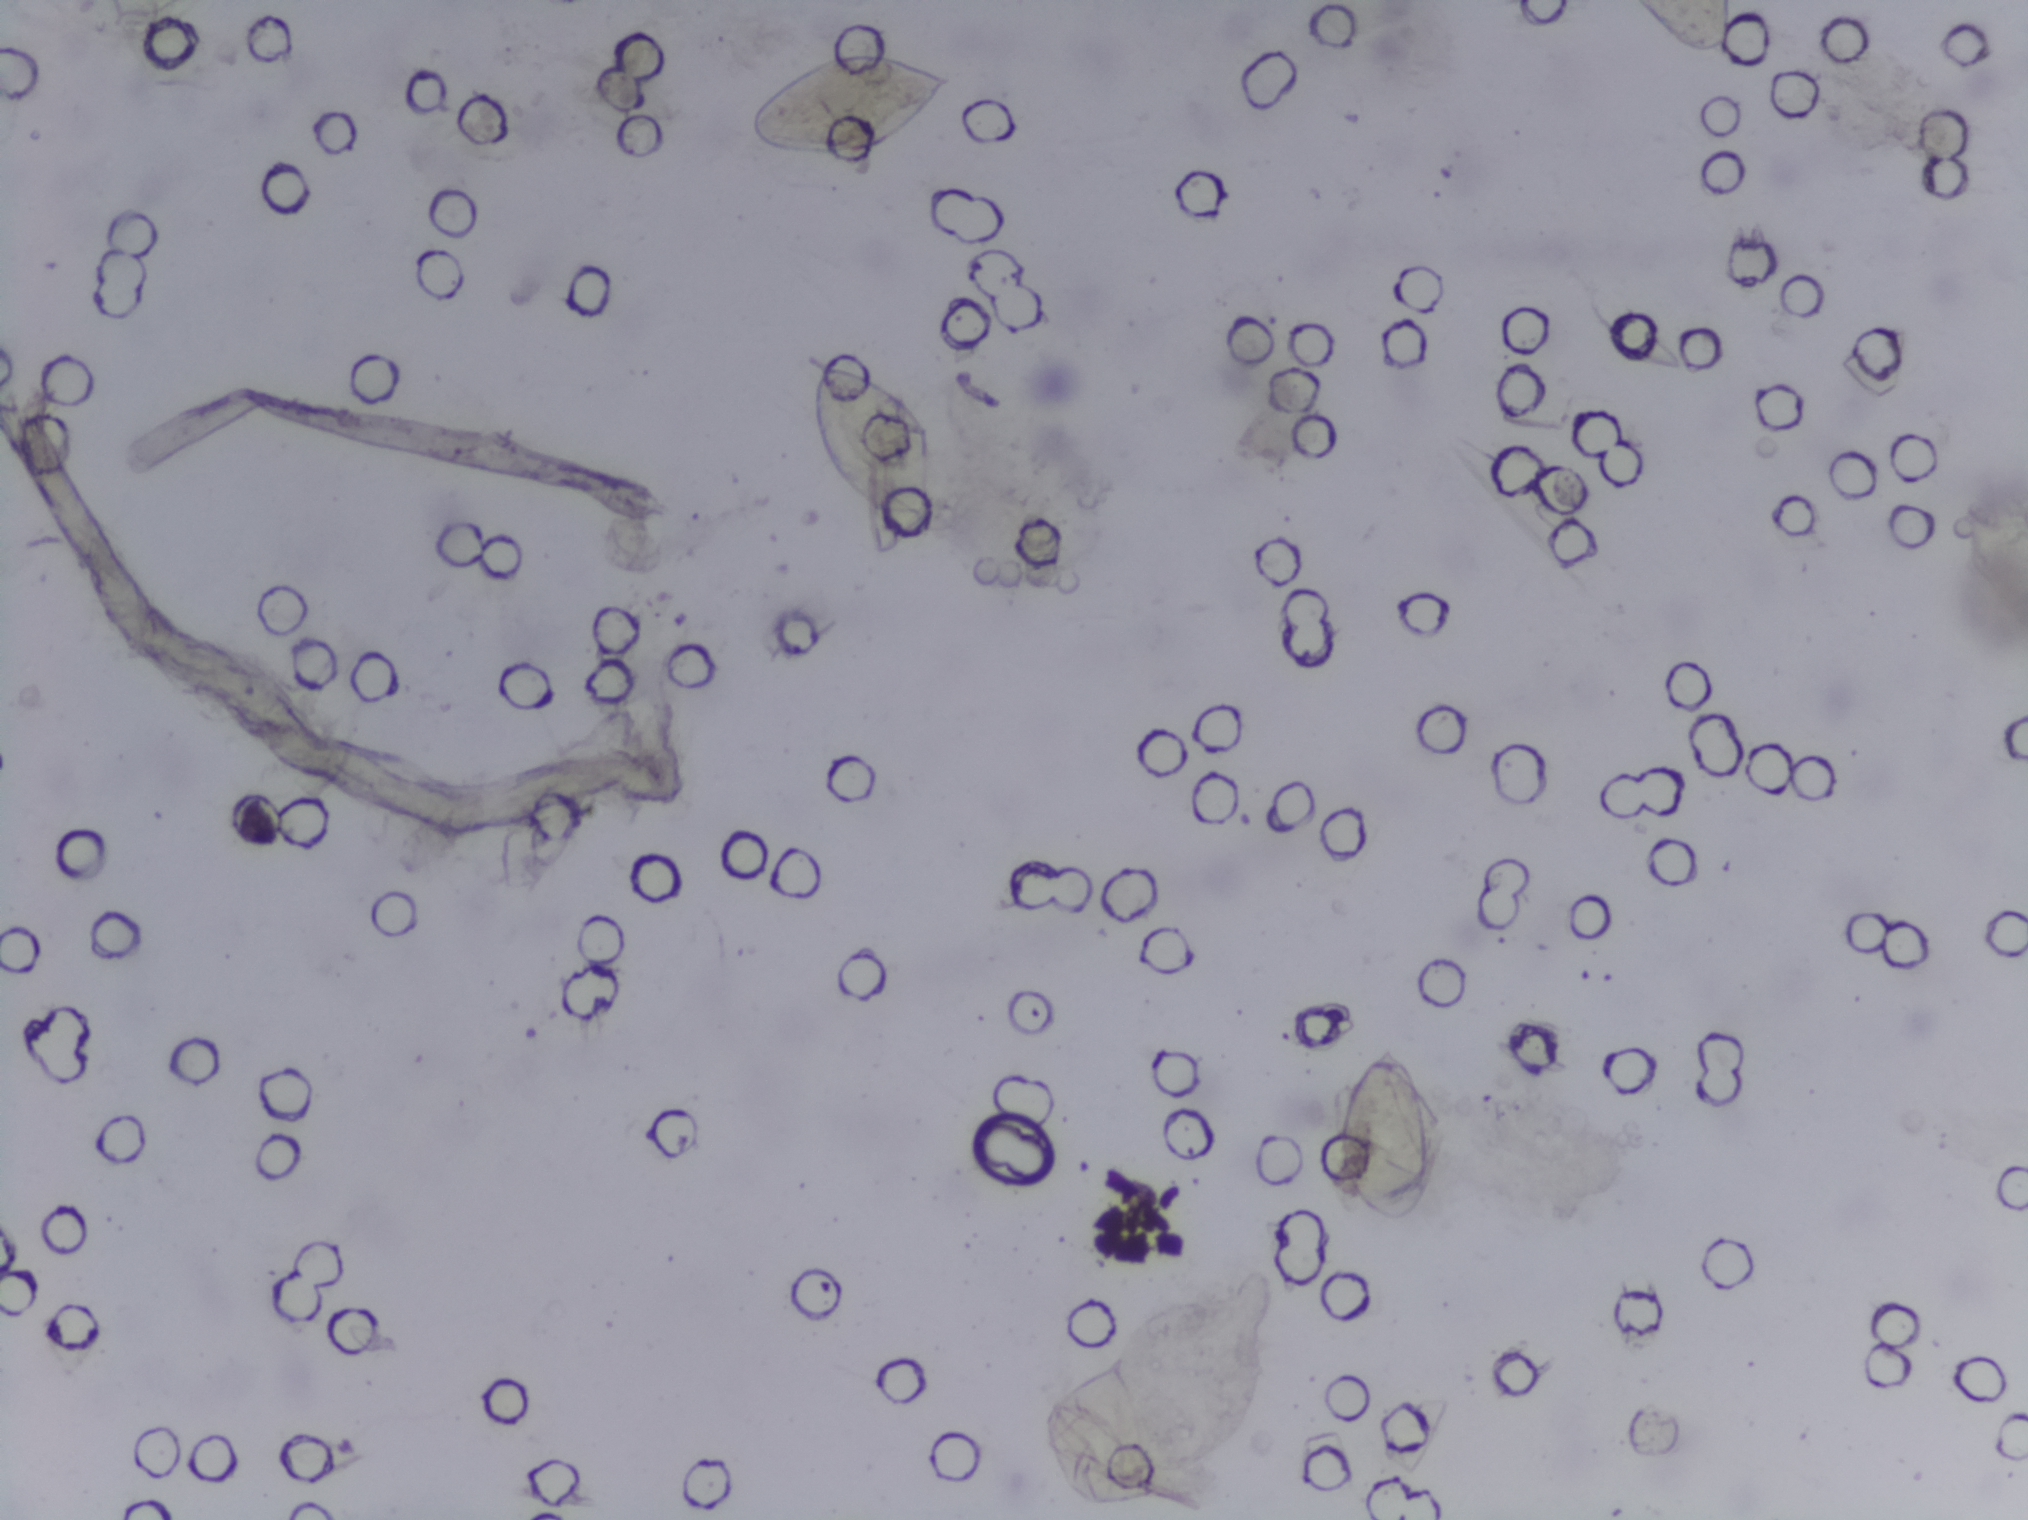
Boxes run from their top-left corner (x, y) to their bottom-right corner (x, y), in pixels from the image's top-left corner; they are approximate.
Five areas of this image are outlined as Schistosoma eggs, from left to right: (739, 46) to (955, 167); (803, 340) to (942, 543); (1045, 1343) to (1151, 1514); (1343, 1036) to (1439, 1228); (1636, 0) to (1733, 54) (reaching the top edge of the frame). Eggs that touch can end up inside the same outlined area.
One field of view of a urine filter membrane, 4× objective, 2028 × 1520 pixels. Field of view: about 1.5 mm wide and 1.1 mm high.